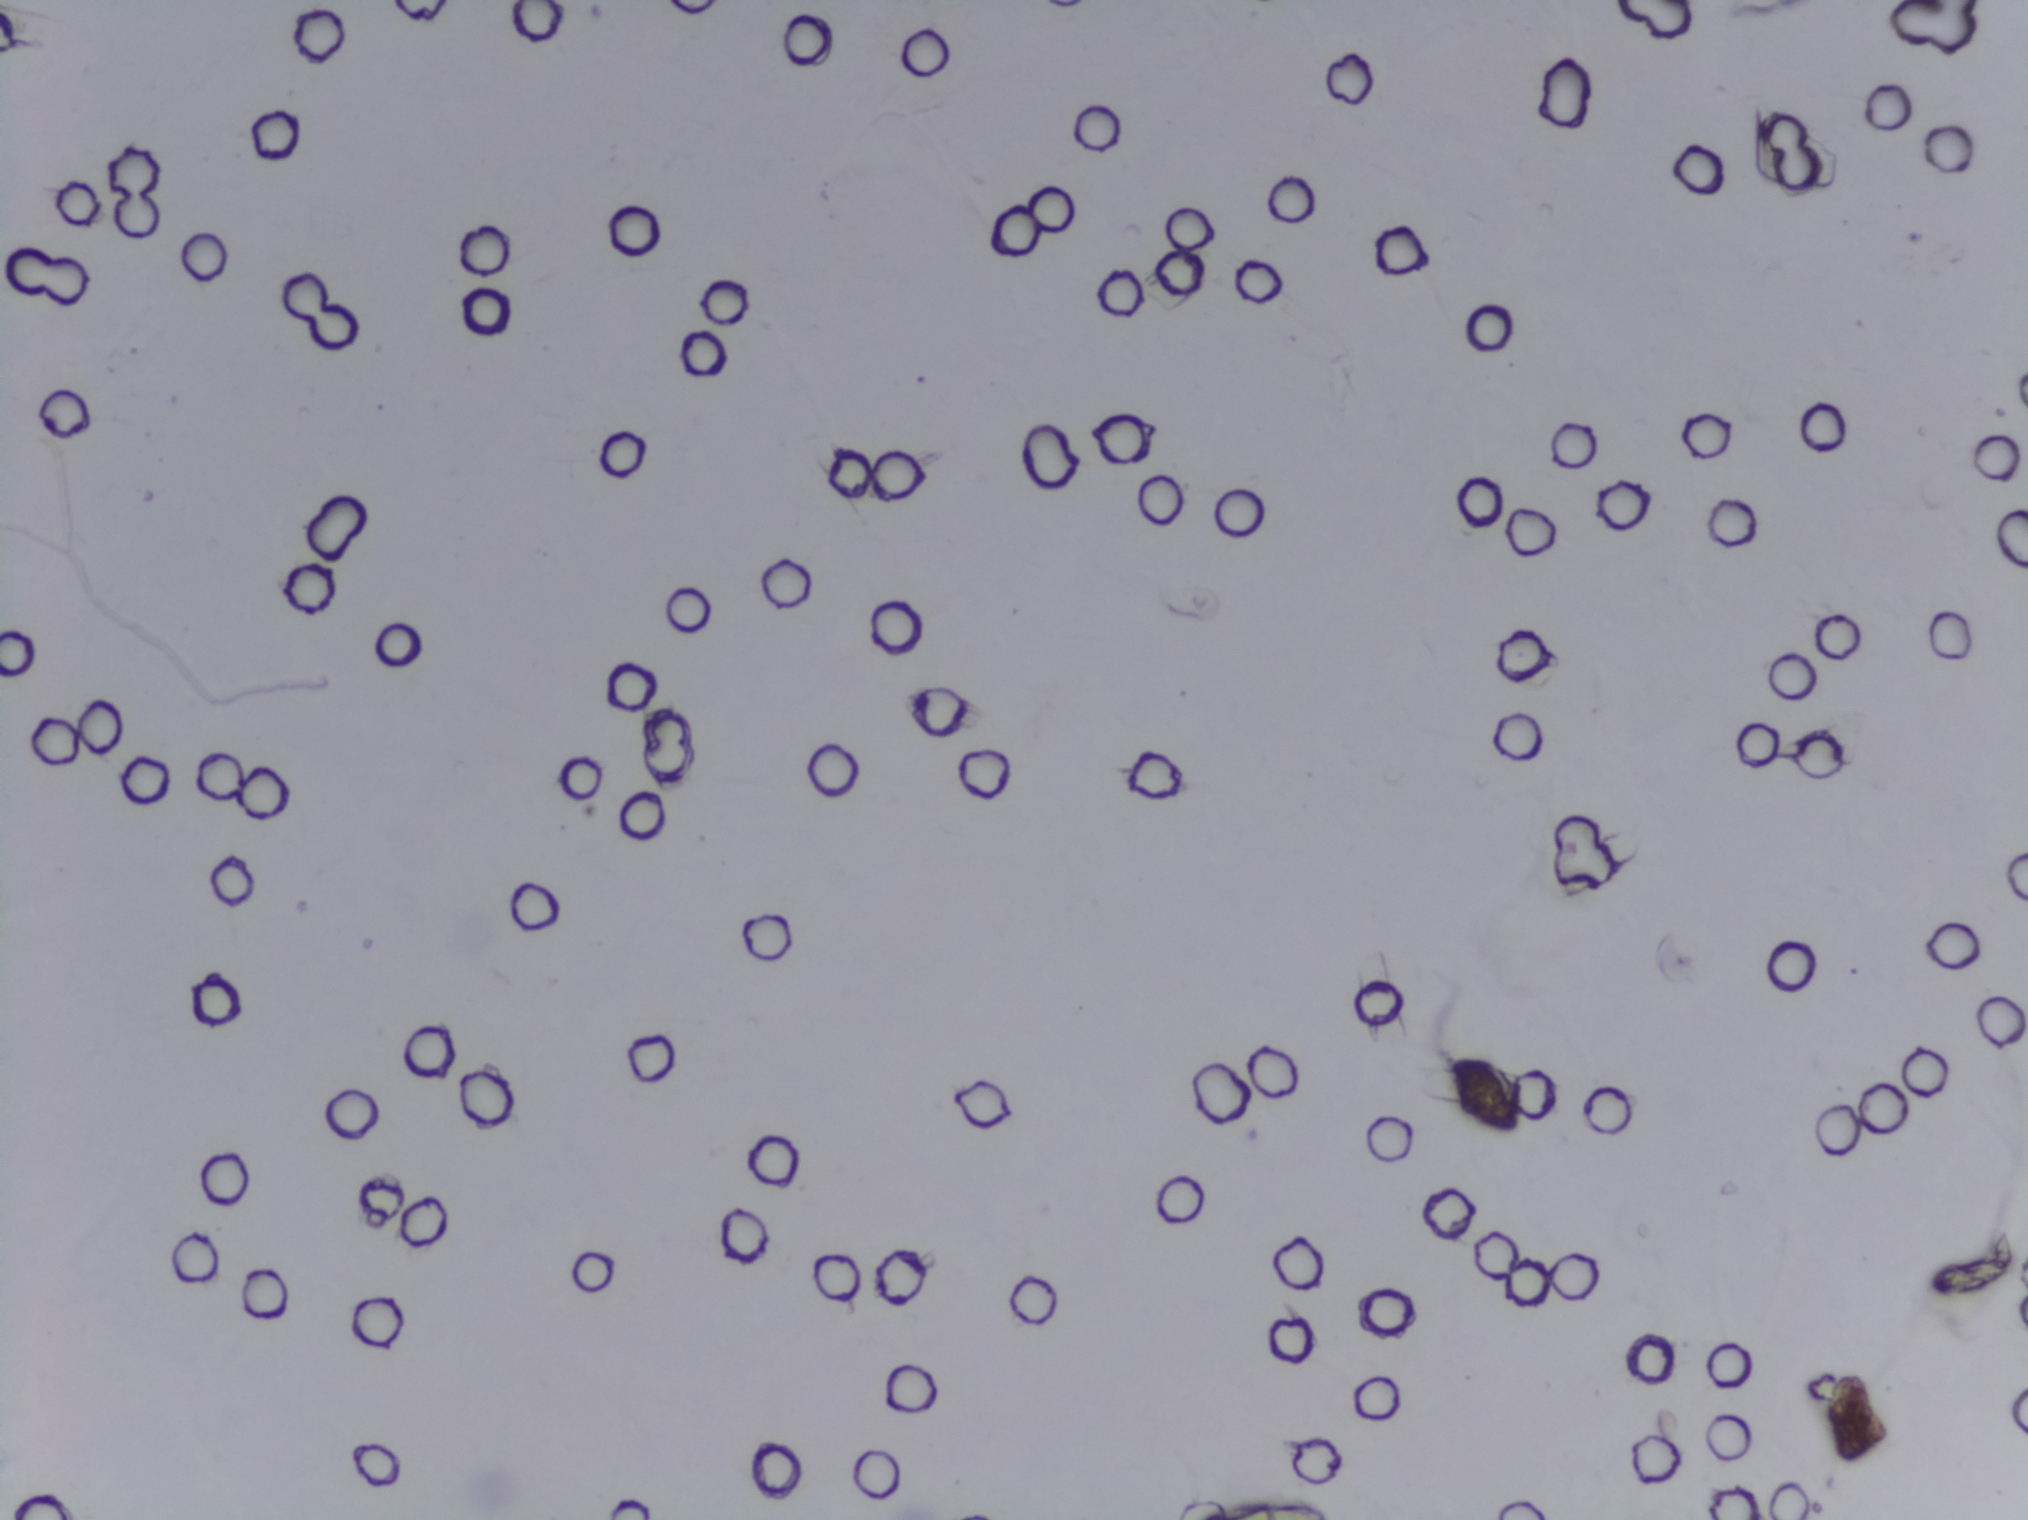
Microscope photograph (4× objective) of a membrane that a urine sample was filtered through.
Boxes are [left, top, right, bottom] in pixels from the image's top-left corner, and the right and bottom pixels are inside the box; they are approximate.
No Schistosoma egg is outlined in this image's expert annotation.